Urine filtration membrane under a 4× objective, photographed by an automated digital microscope.
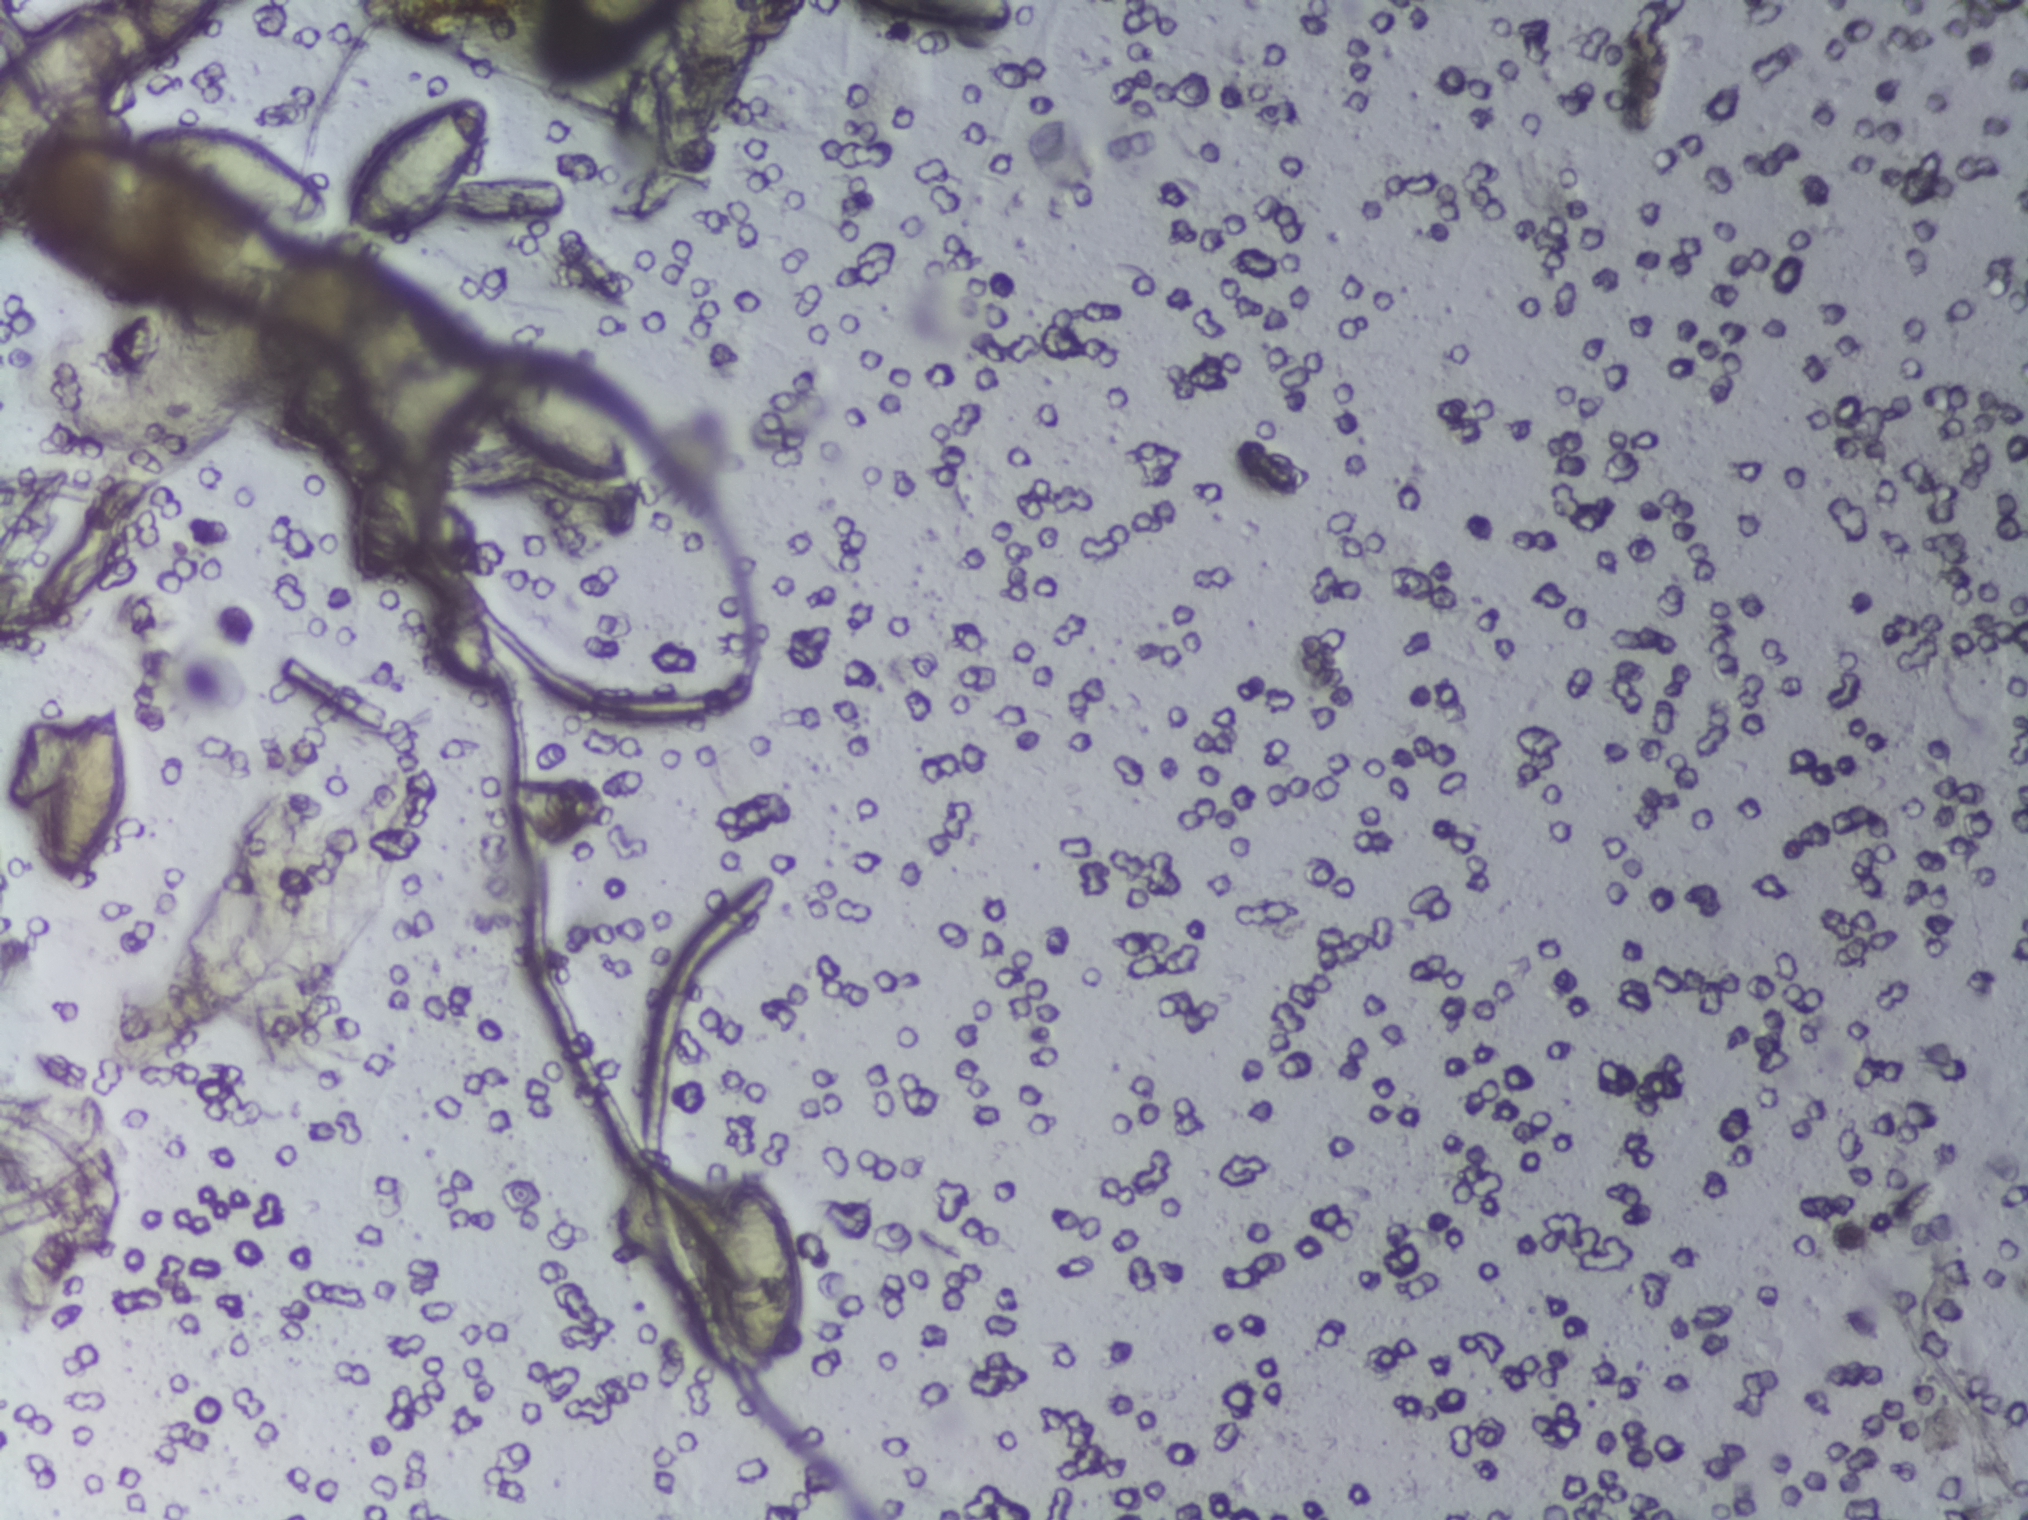
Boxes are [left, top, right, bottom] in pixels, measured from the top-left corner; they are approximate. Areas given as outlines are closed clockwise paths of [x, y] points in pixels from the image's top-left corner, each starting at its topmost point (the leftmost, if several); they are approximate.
Schistosoma eggs, outlined areas: box [0, 0, 226, 119] (reaching the left and top edges of the frame); box [37, 696, 133, 893]; box [130, 117, 333, 232]; outline [467, 93], [492, 102], [494, 145], [457, 214], [433, 233], [368, 242], [365, 306], [421, 301], [427, 309], [418, 353], [376, 402], [410, 451], [439, 446], [446, 479], [430, 516], [395, 565], [378, 579], [348, 586], [345, 551], [355, 495], [336, 483], [315, 440], [277, 439], [284, 381], [265, 379], [246, 352], [298, 251], [345, 231], [364, 153], [377, 133], [396, 119] (eggs clustered together); box [488, 364, 641, 499]; box [529, 0, 770, 130] (reaching the top edge of the frame); box [701, 1170, 804, 1379]; box [843, 0, 1026, 36] (reaching the top edge of the frame). A single outlined area may contain several eggs.